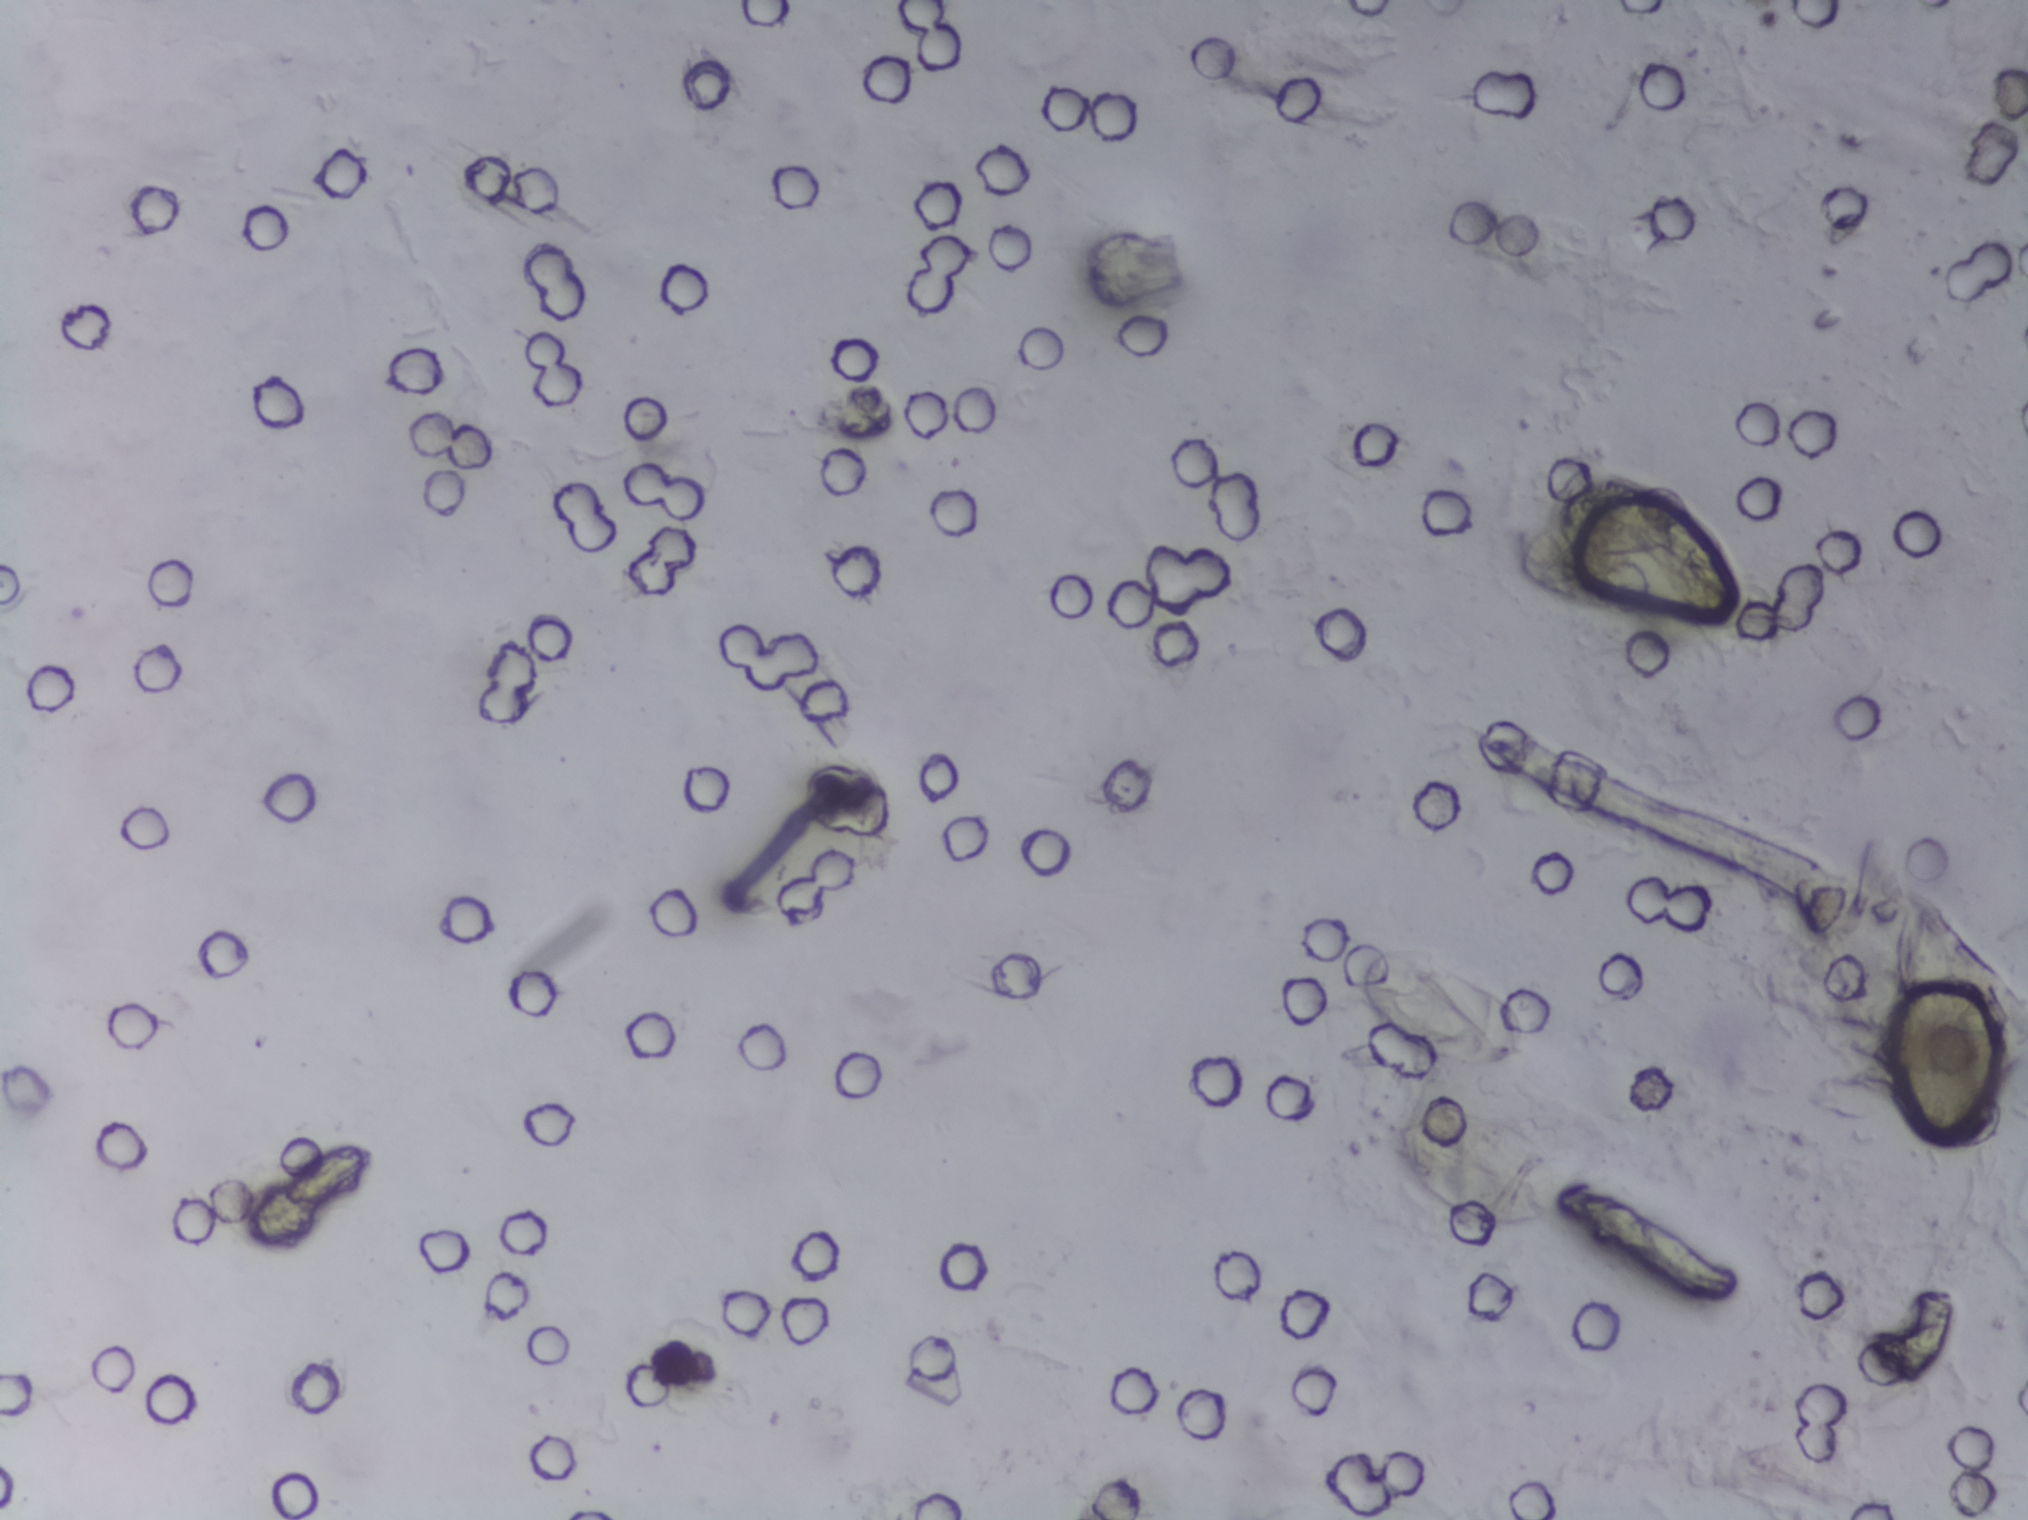
Urine filtration membrane under a 4× objective, photographed by an automated digital microscope.
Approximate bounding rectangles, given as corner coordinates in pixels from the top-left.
Schistosoma eggs are outlined in two areas of this image, listed from left to right: (x1=1363, y1=949, x2=1528, y2=1068) and (x1=1390, y1=1110, x2=1562, y2=1229). A single outlined area may contain several eggs.